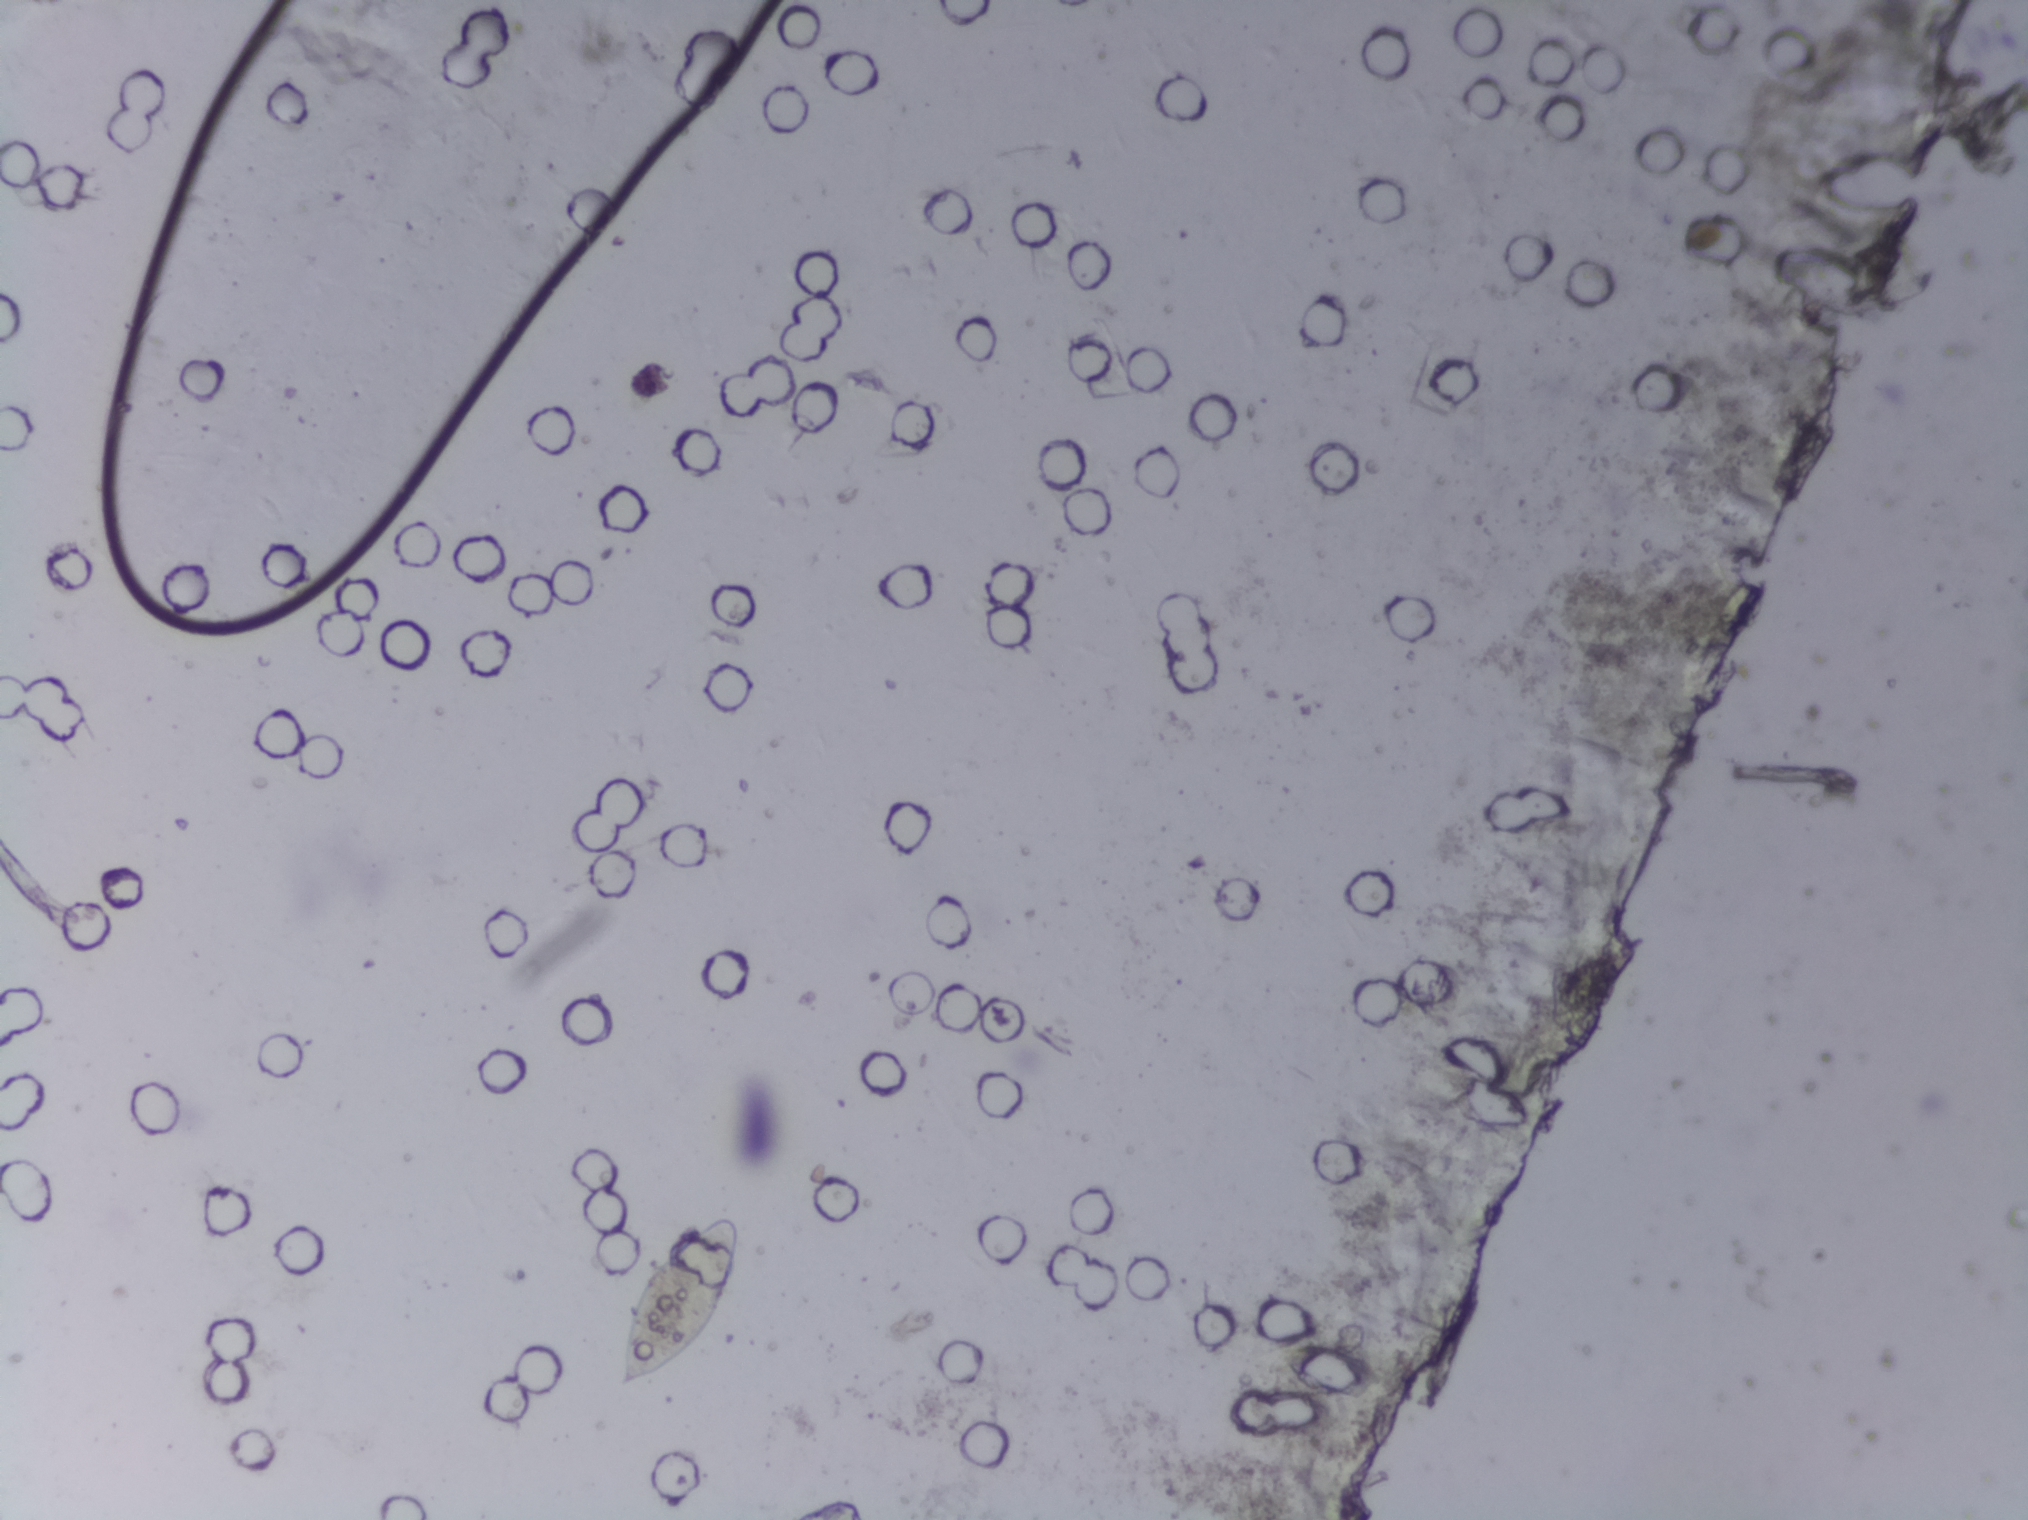
Urine filtration membrane under a 4× objective, photographed by an automated digital microscope.
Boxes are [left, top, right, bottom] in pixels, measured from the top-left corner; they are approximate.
Areas outlined as Schistosoma eggs: [616, 1216, 740, 1390]. Marked pixels, not the box around them: about 0.4% of the image. A single outlined area may contain several eggs.